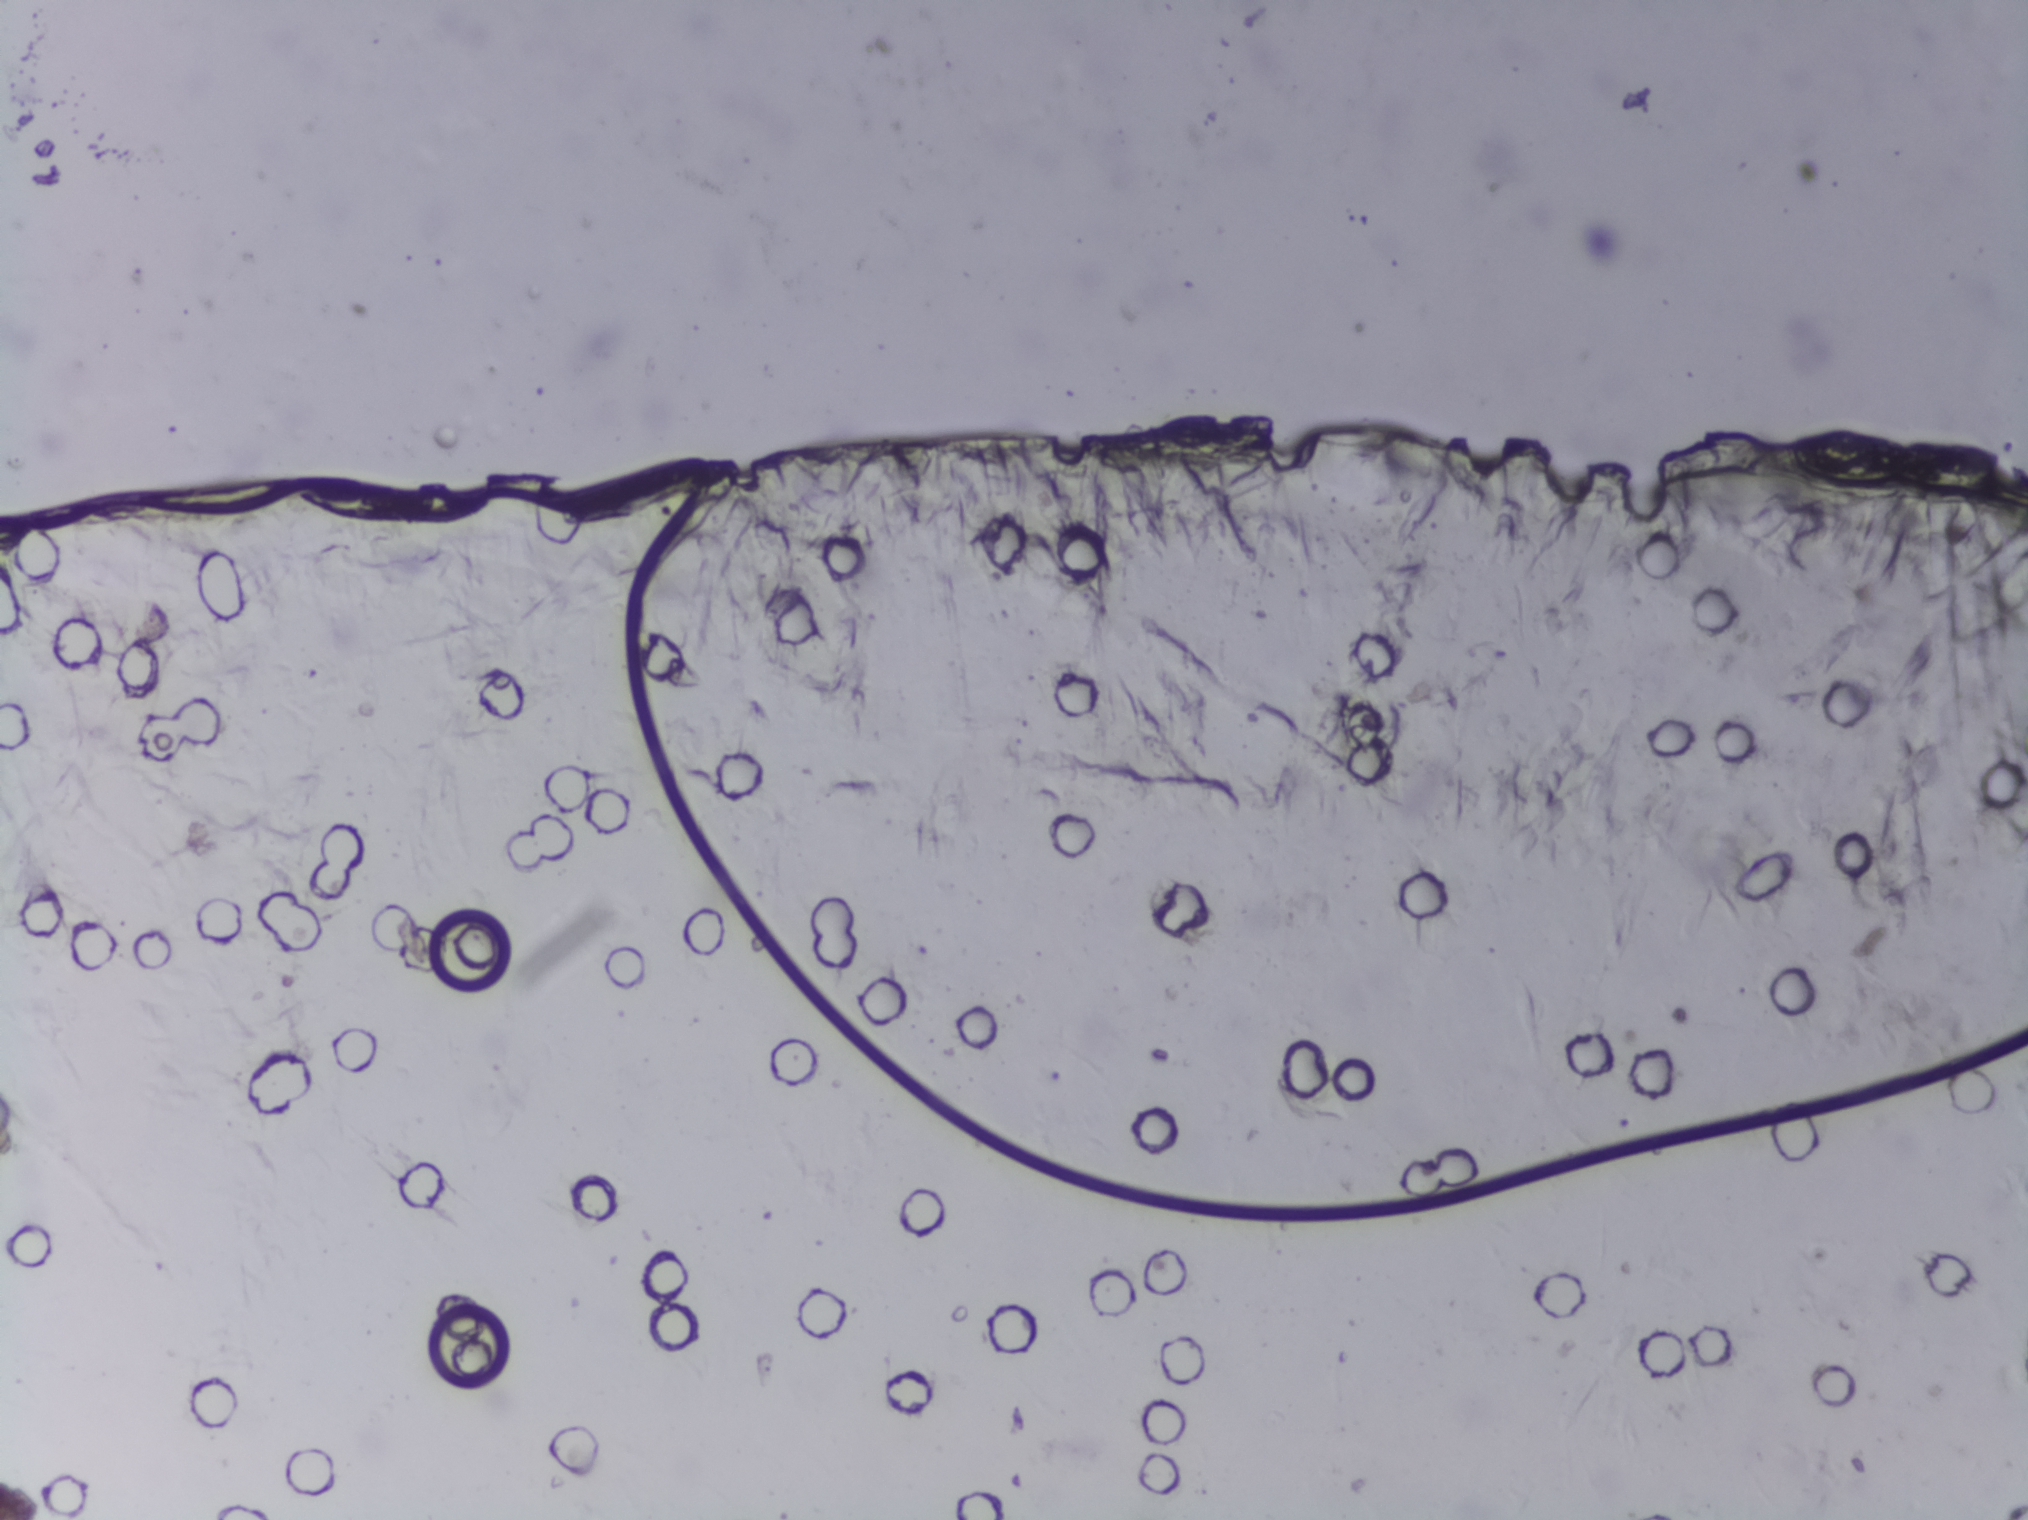
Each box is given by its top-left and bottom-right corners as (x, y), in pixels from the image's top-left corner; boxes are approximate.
The expert annotation marks no Schistosoma egg in this field of view.
Microscope photograph (4× objective) of a membrane that a urine sample was filtered through.